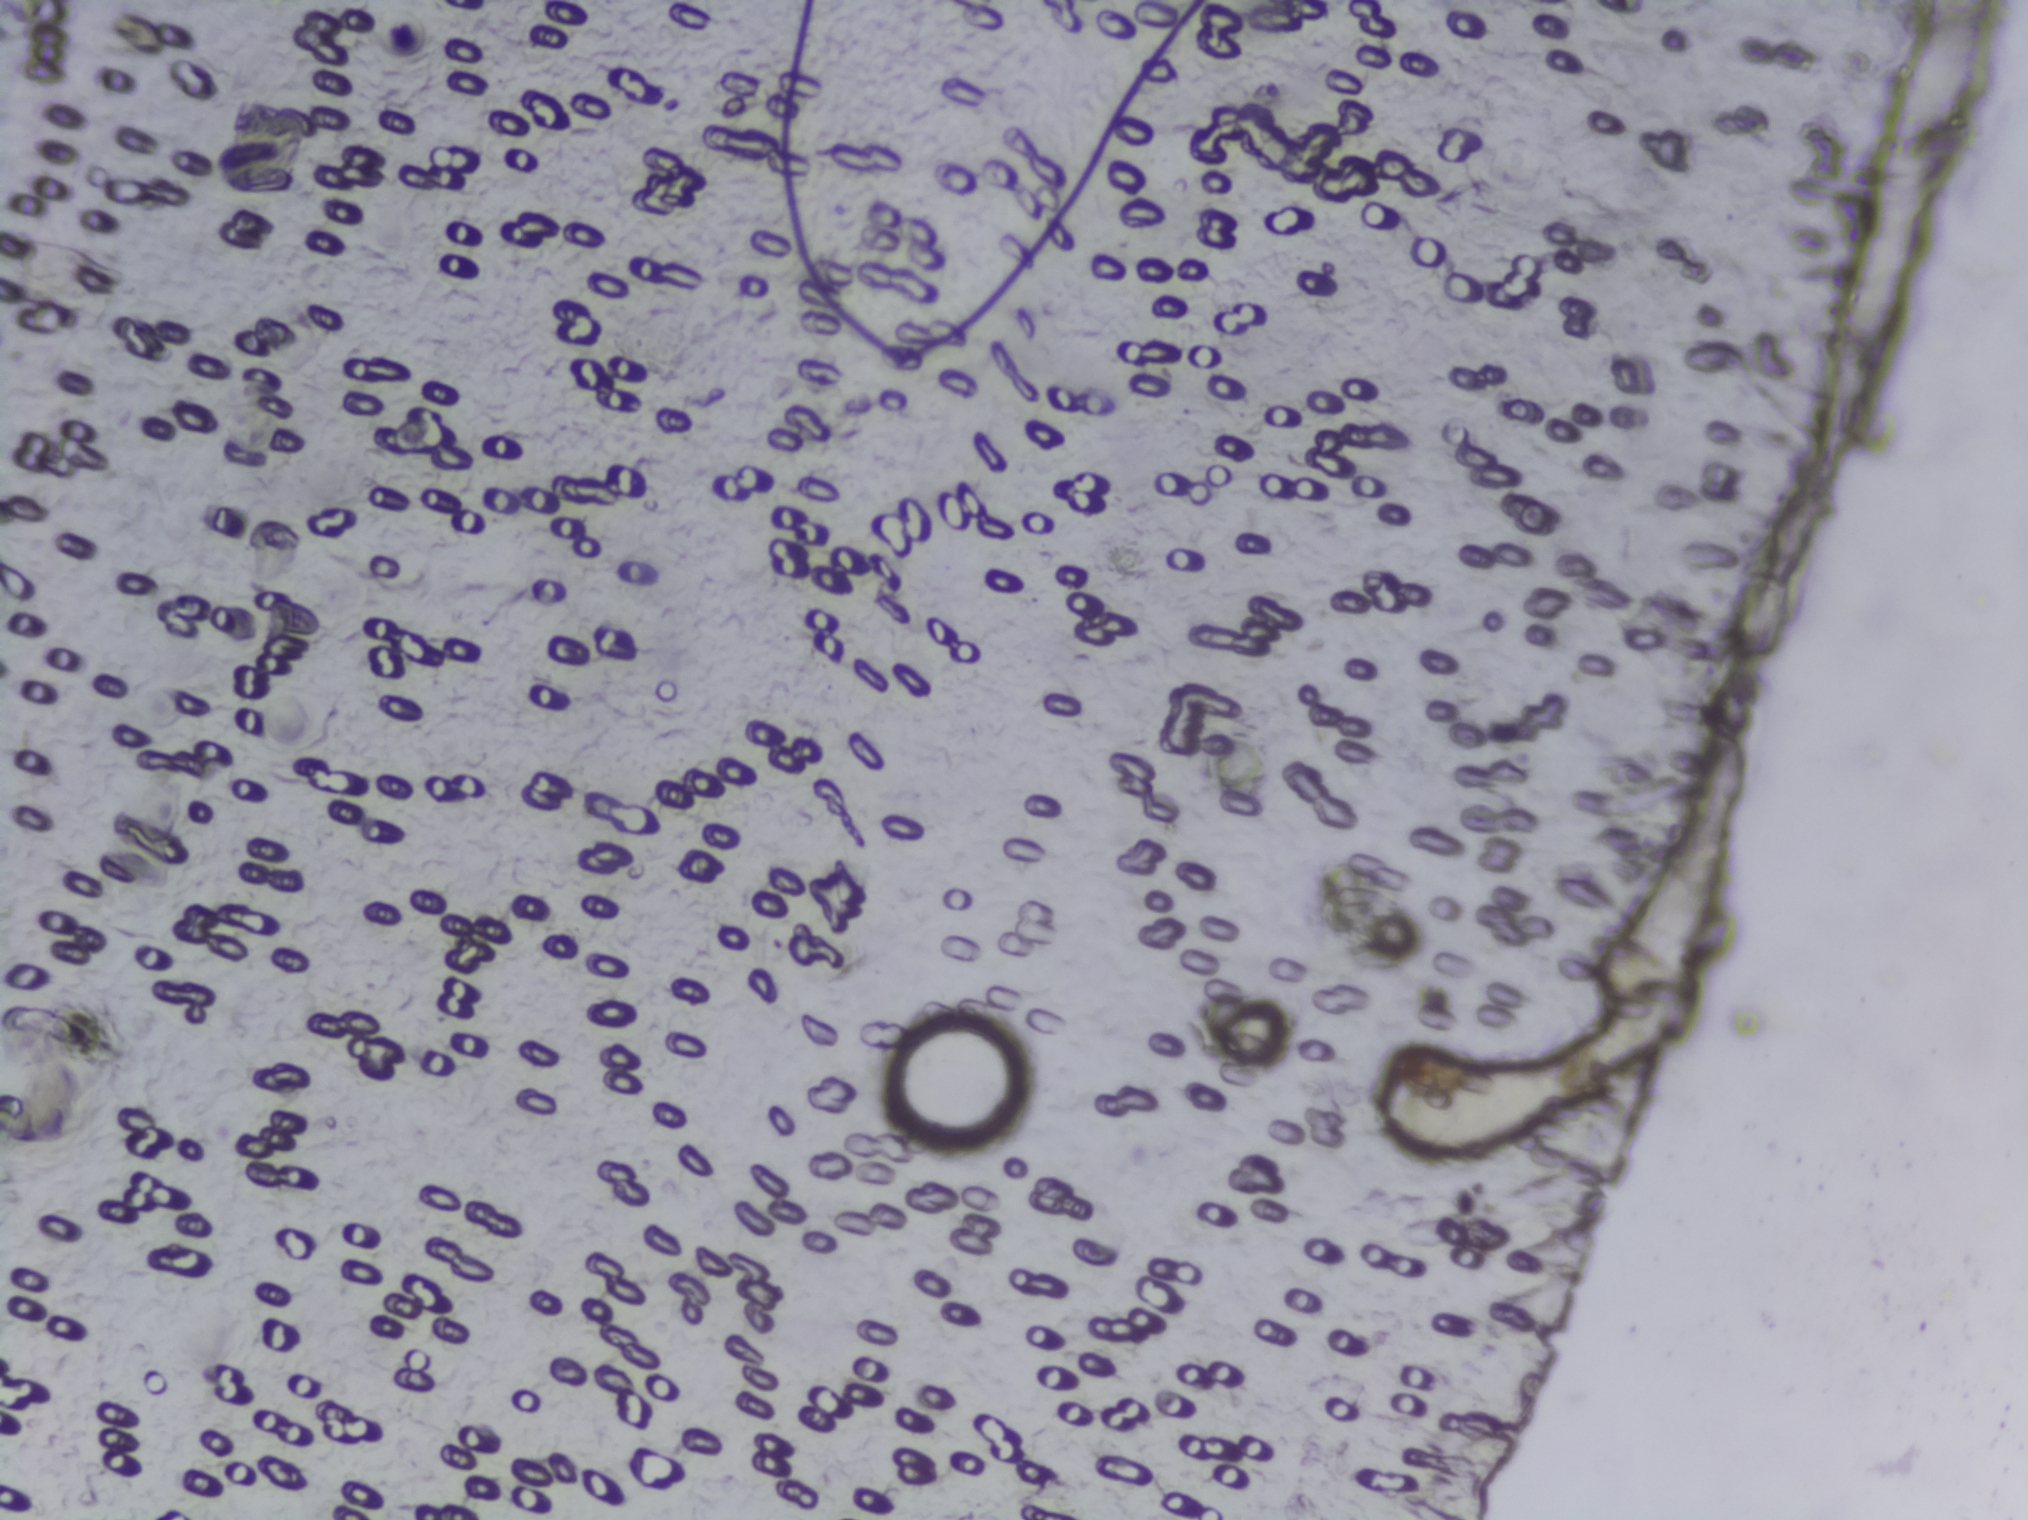
Urine filter membrane photographed through a 4× microscope objective. Field of view: about 1.5 mm wide and 1.1 mm high.
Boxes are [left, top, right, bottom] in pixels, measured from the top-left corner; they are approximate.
Schistosoma eggs: none outlined.